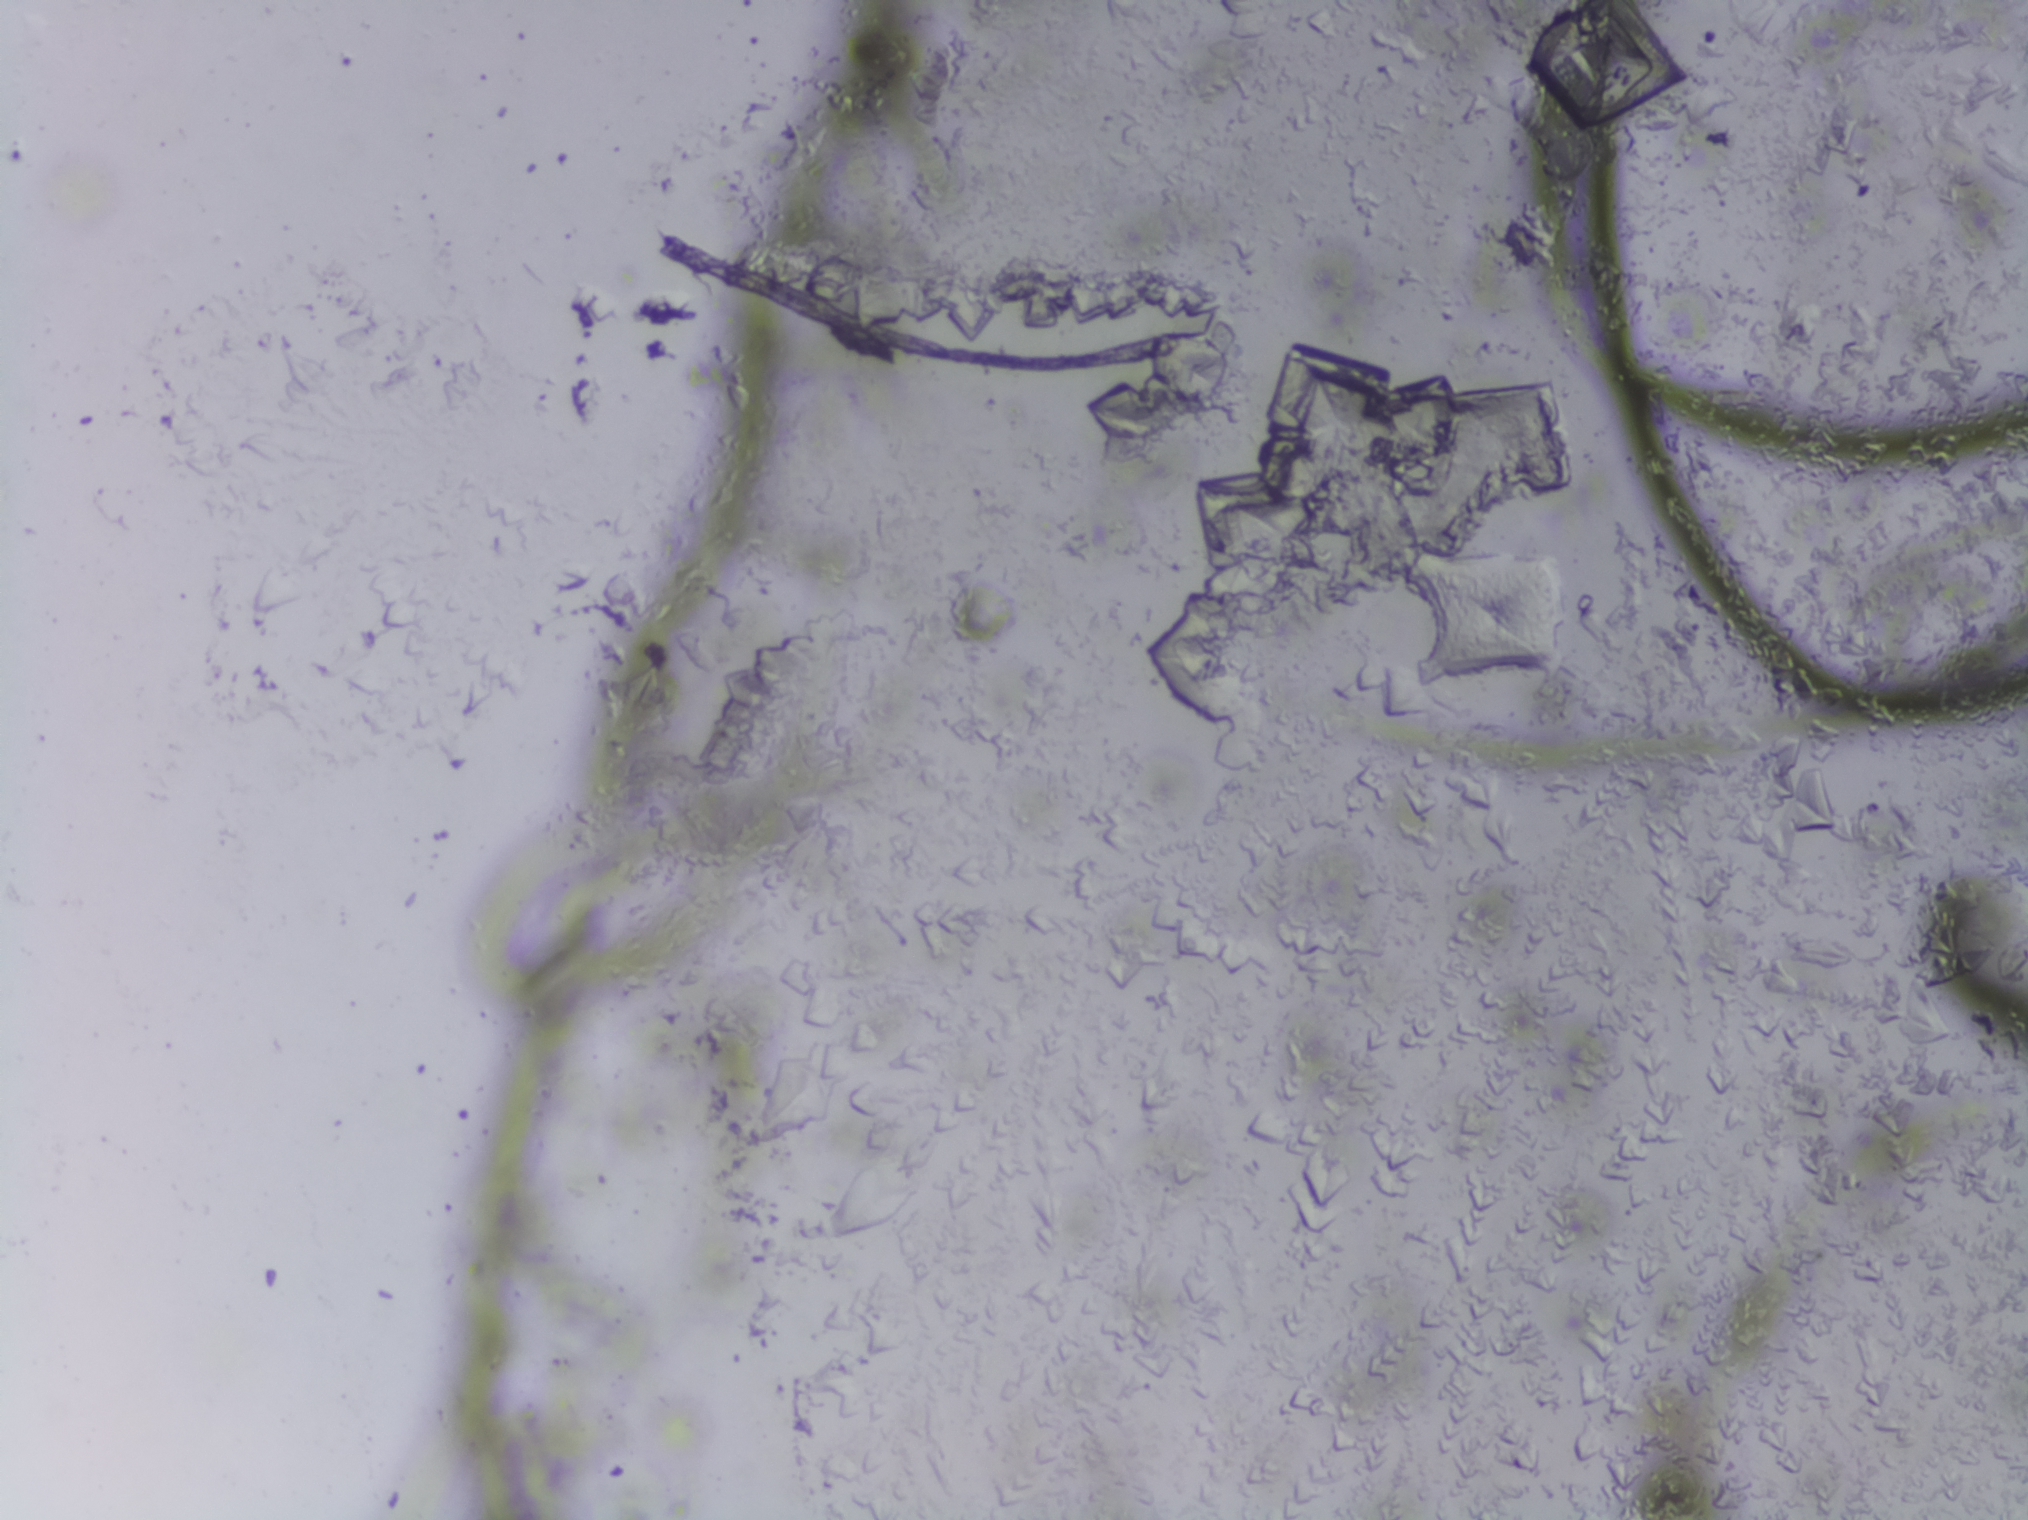
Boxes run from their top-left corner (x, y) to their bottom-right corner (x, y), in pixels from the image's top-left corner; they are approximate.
No Schistosoma egg is outlined in this image's expert annotation.
Urine filter membrane photographed through a 4× microscope objective.